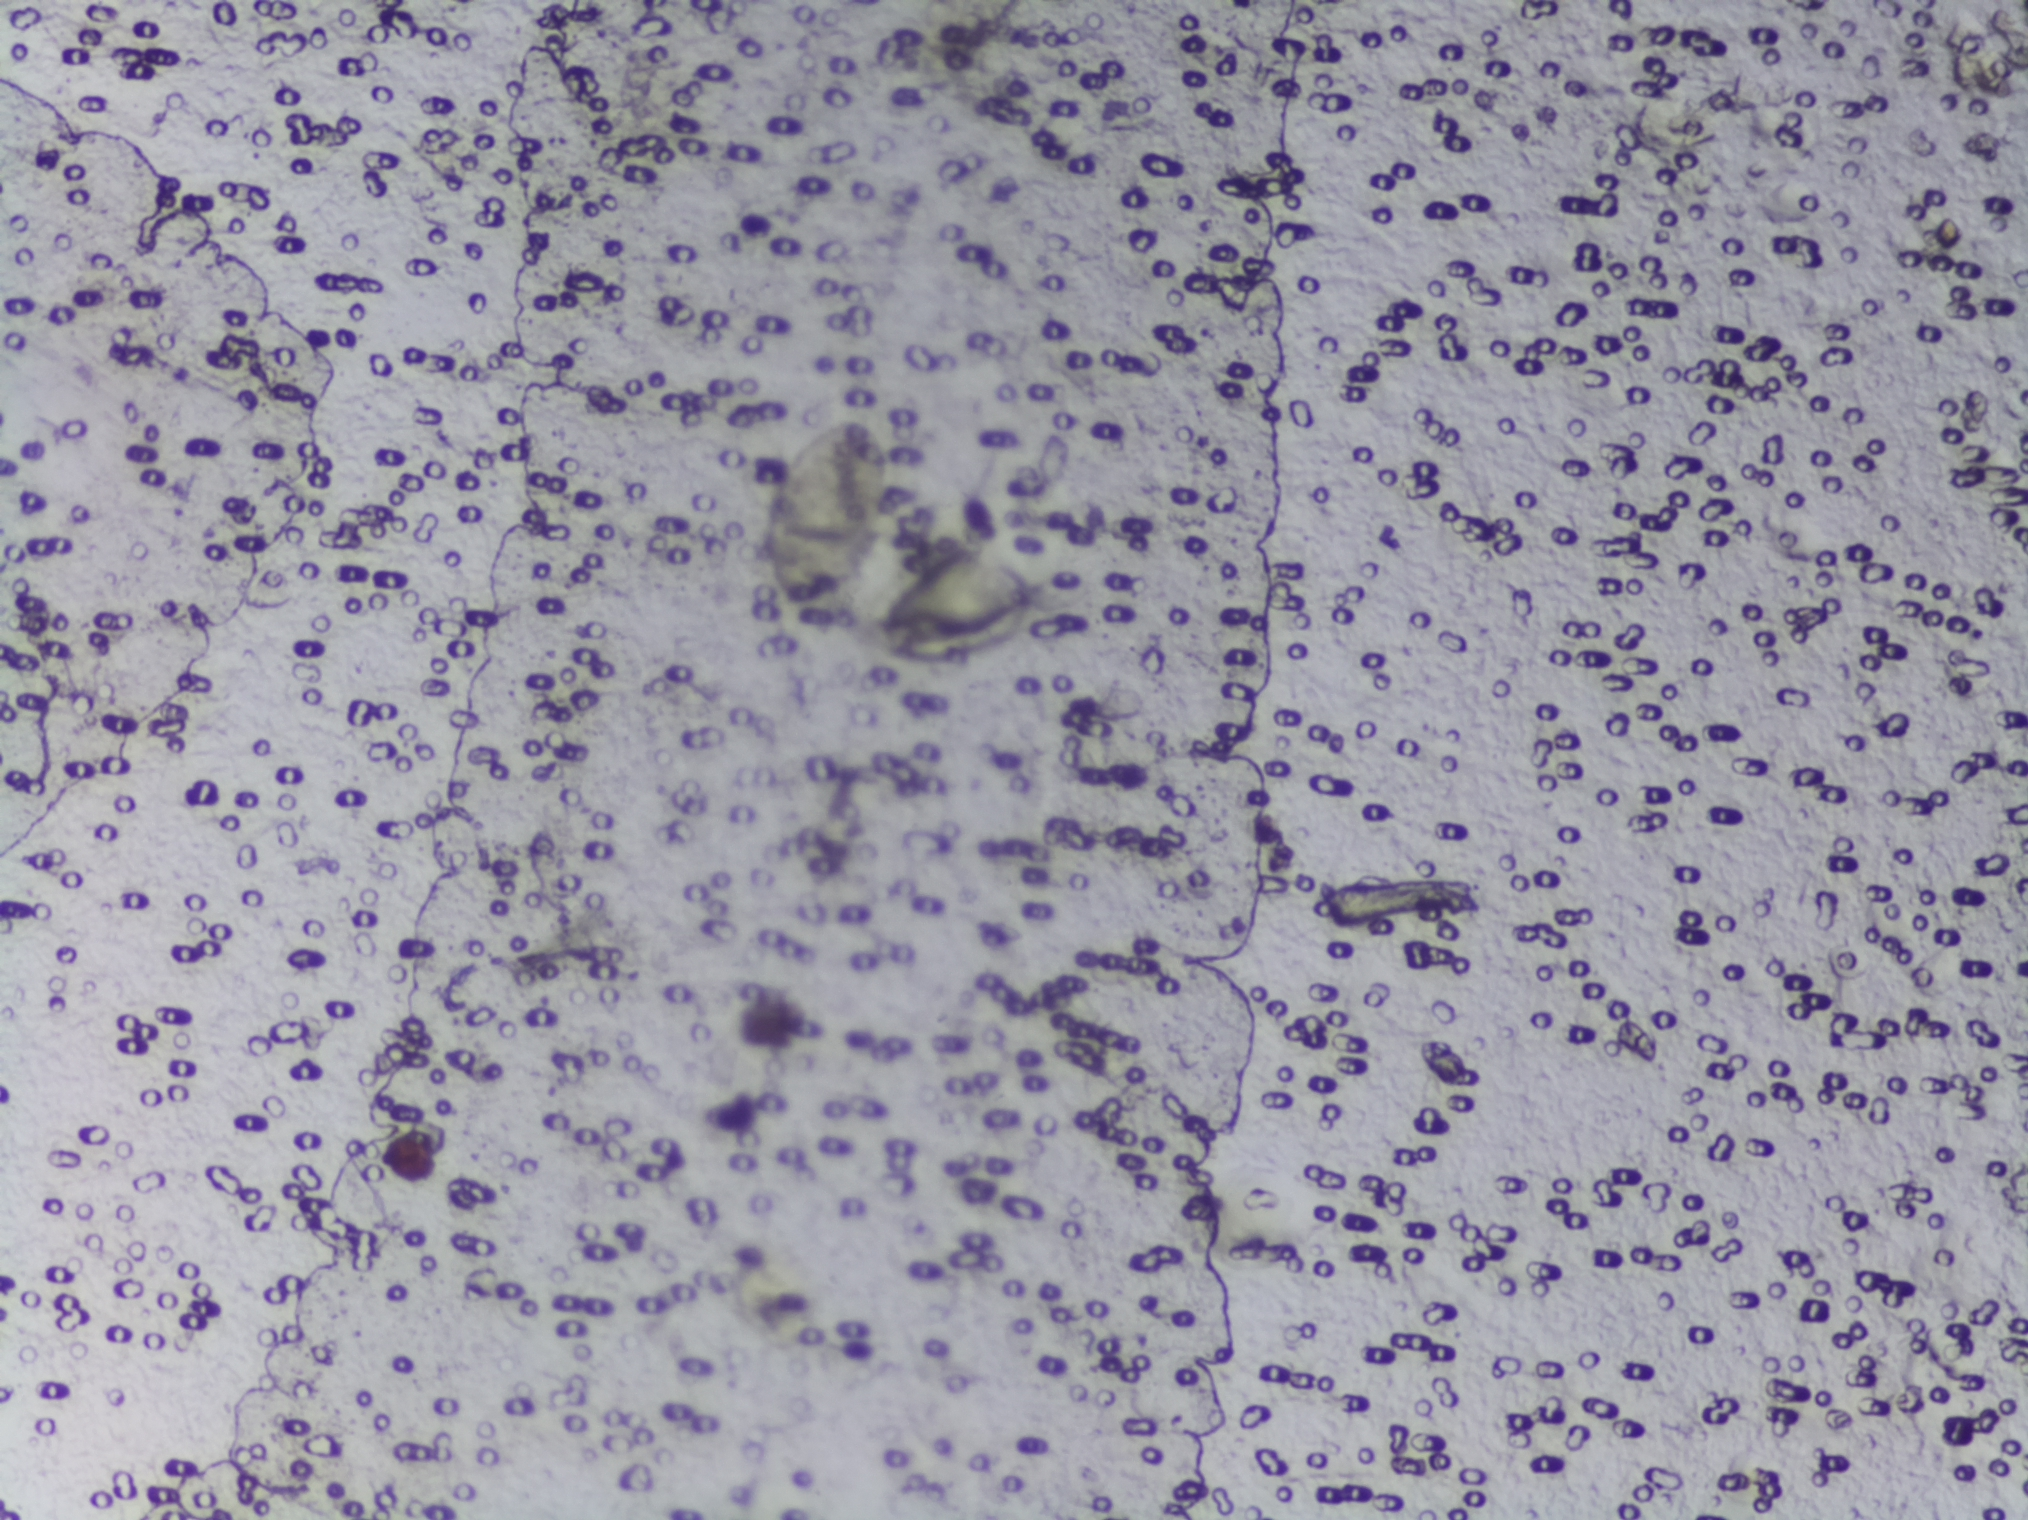
One field of view of a urine filter membrane, 4× objective, 2028 × 1520 pixels. Field of view: about 1.5 mm wide and 1.1 mm high.
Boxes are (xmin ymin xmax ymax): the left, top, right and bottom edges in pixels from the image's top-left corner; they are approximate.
Schistosoma eggs are outlined in the expert annotation at (xmin=764 ymin=415 xmax=893 ymax=609) and (xmin=861 ymin=548 xmax=1040 ymax=663) (left to right). A single outlined area may contain several eggs.